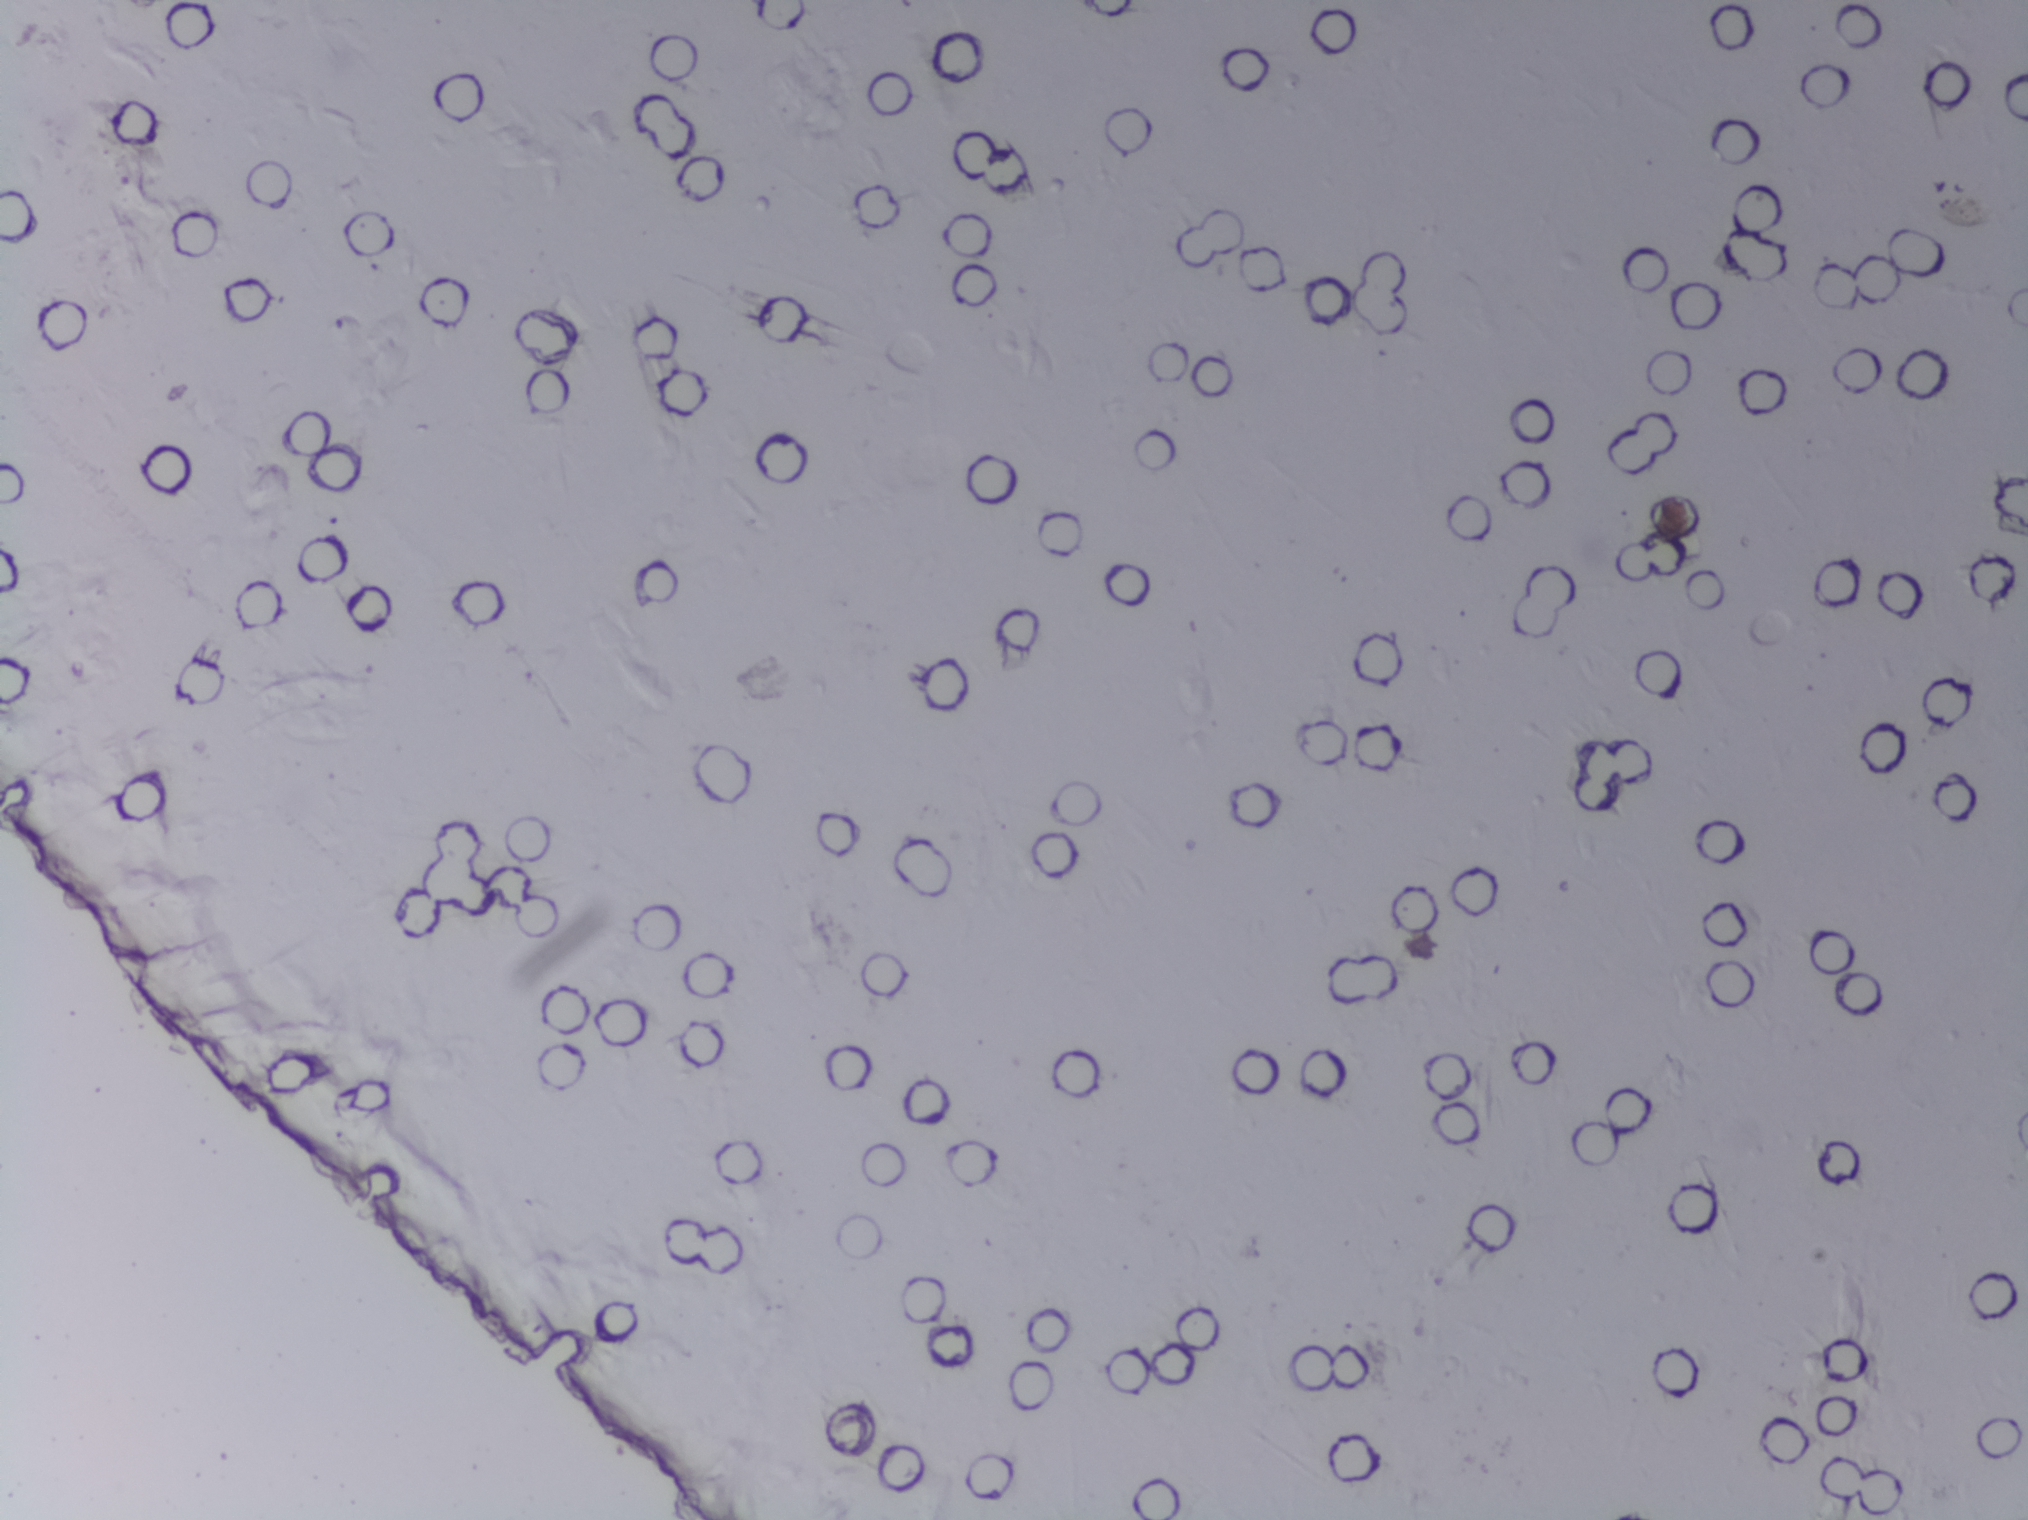
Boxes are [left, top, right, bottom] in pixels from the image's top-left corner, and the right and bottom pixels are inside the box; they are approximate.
No Schistosoma egg is outlined in this image's expert annotation.
Urine filtration membrane under a 4× objective, photographed by an automated digital microscope. Field of view: about 1.5 mm wide and 1.1 mm high.